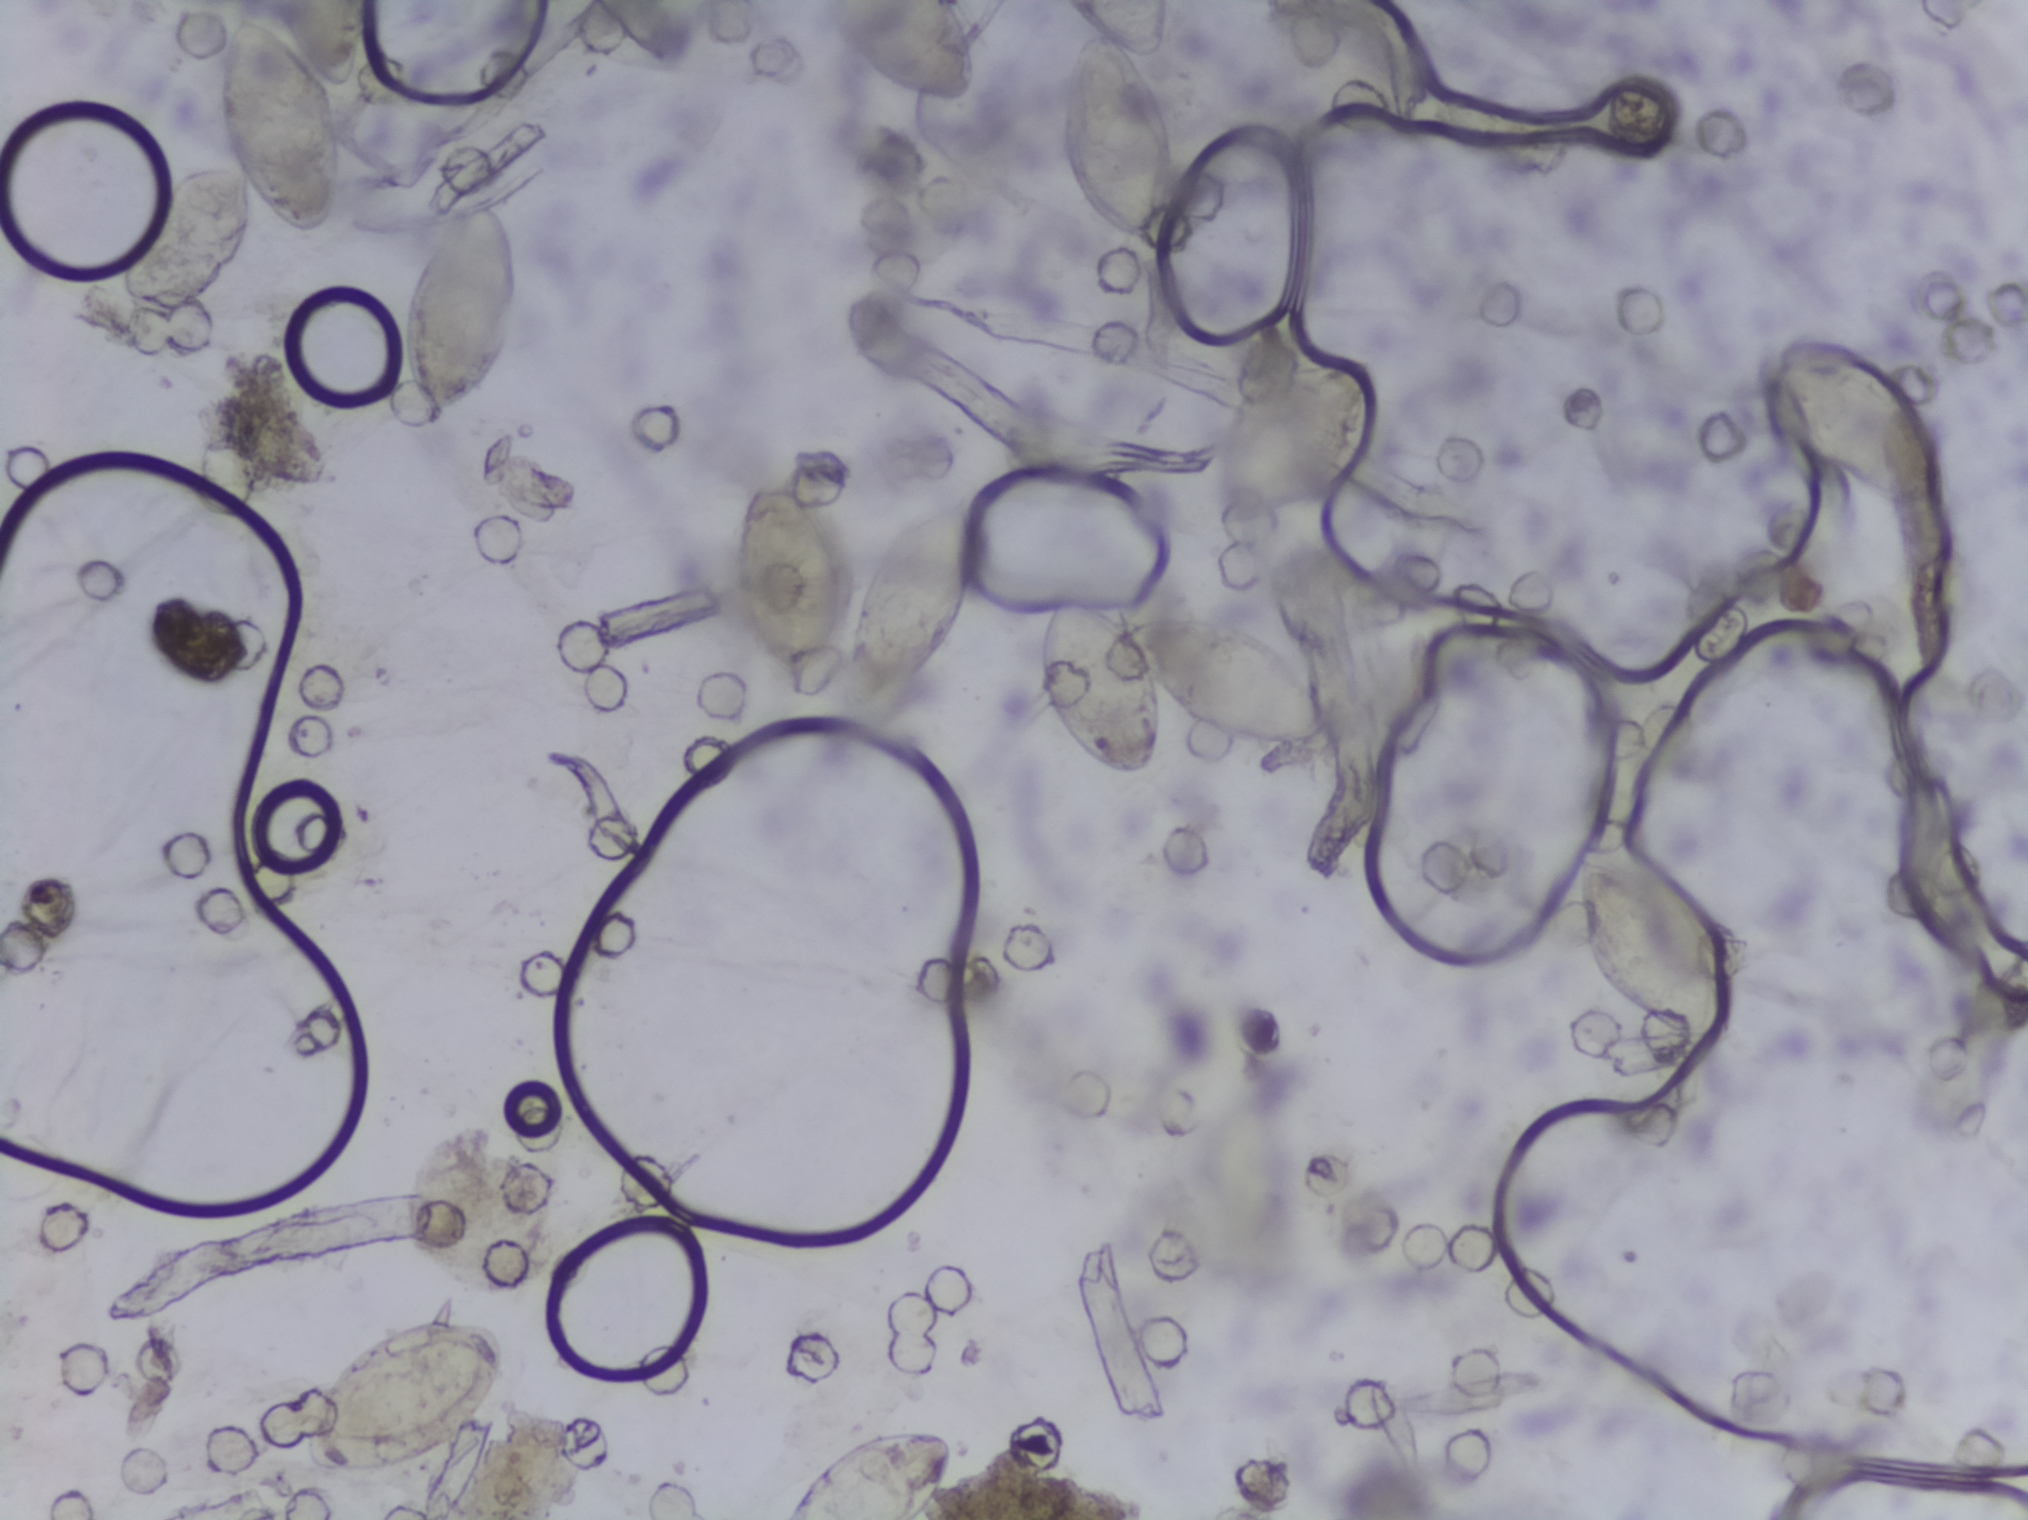
Urine filter membrane photographed through a 4× microscope objective.
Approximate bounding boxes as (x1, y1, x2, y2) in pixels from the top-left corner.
Areas outlined as Schistosoma eggs, left to right:
1. (120, 0, 369, 332) (reaching the top edge of the frame)
2. (301, 1315, 508, 1478)
3. (396, 183, 523, 430)
4. (730, 473, 985, 721)
5. (781, 1424, 960, 1519) (reaching the bottom edge of the frame)
6. (806, 0, 979, 106) (reaching the top edge of the frame)
7. (1036, 589, 1347, 781)
8. (1056, 0, 1179, 254) (reaching the top edge of the frame)
9. (1207, 353, 1374, 526)
10. (1573, 856, 1736, 1041)
11. (1755, 345, 1947, 512)
Eggs that touch can end up inside the same outlined area.